Urine filter membrane photographed through a 4× microscope objective. Field of view: about 1.5 mm wide and 1.1 mm high.
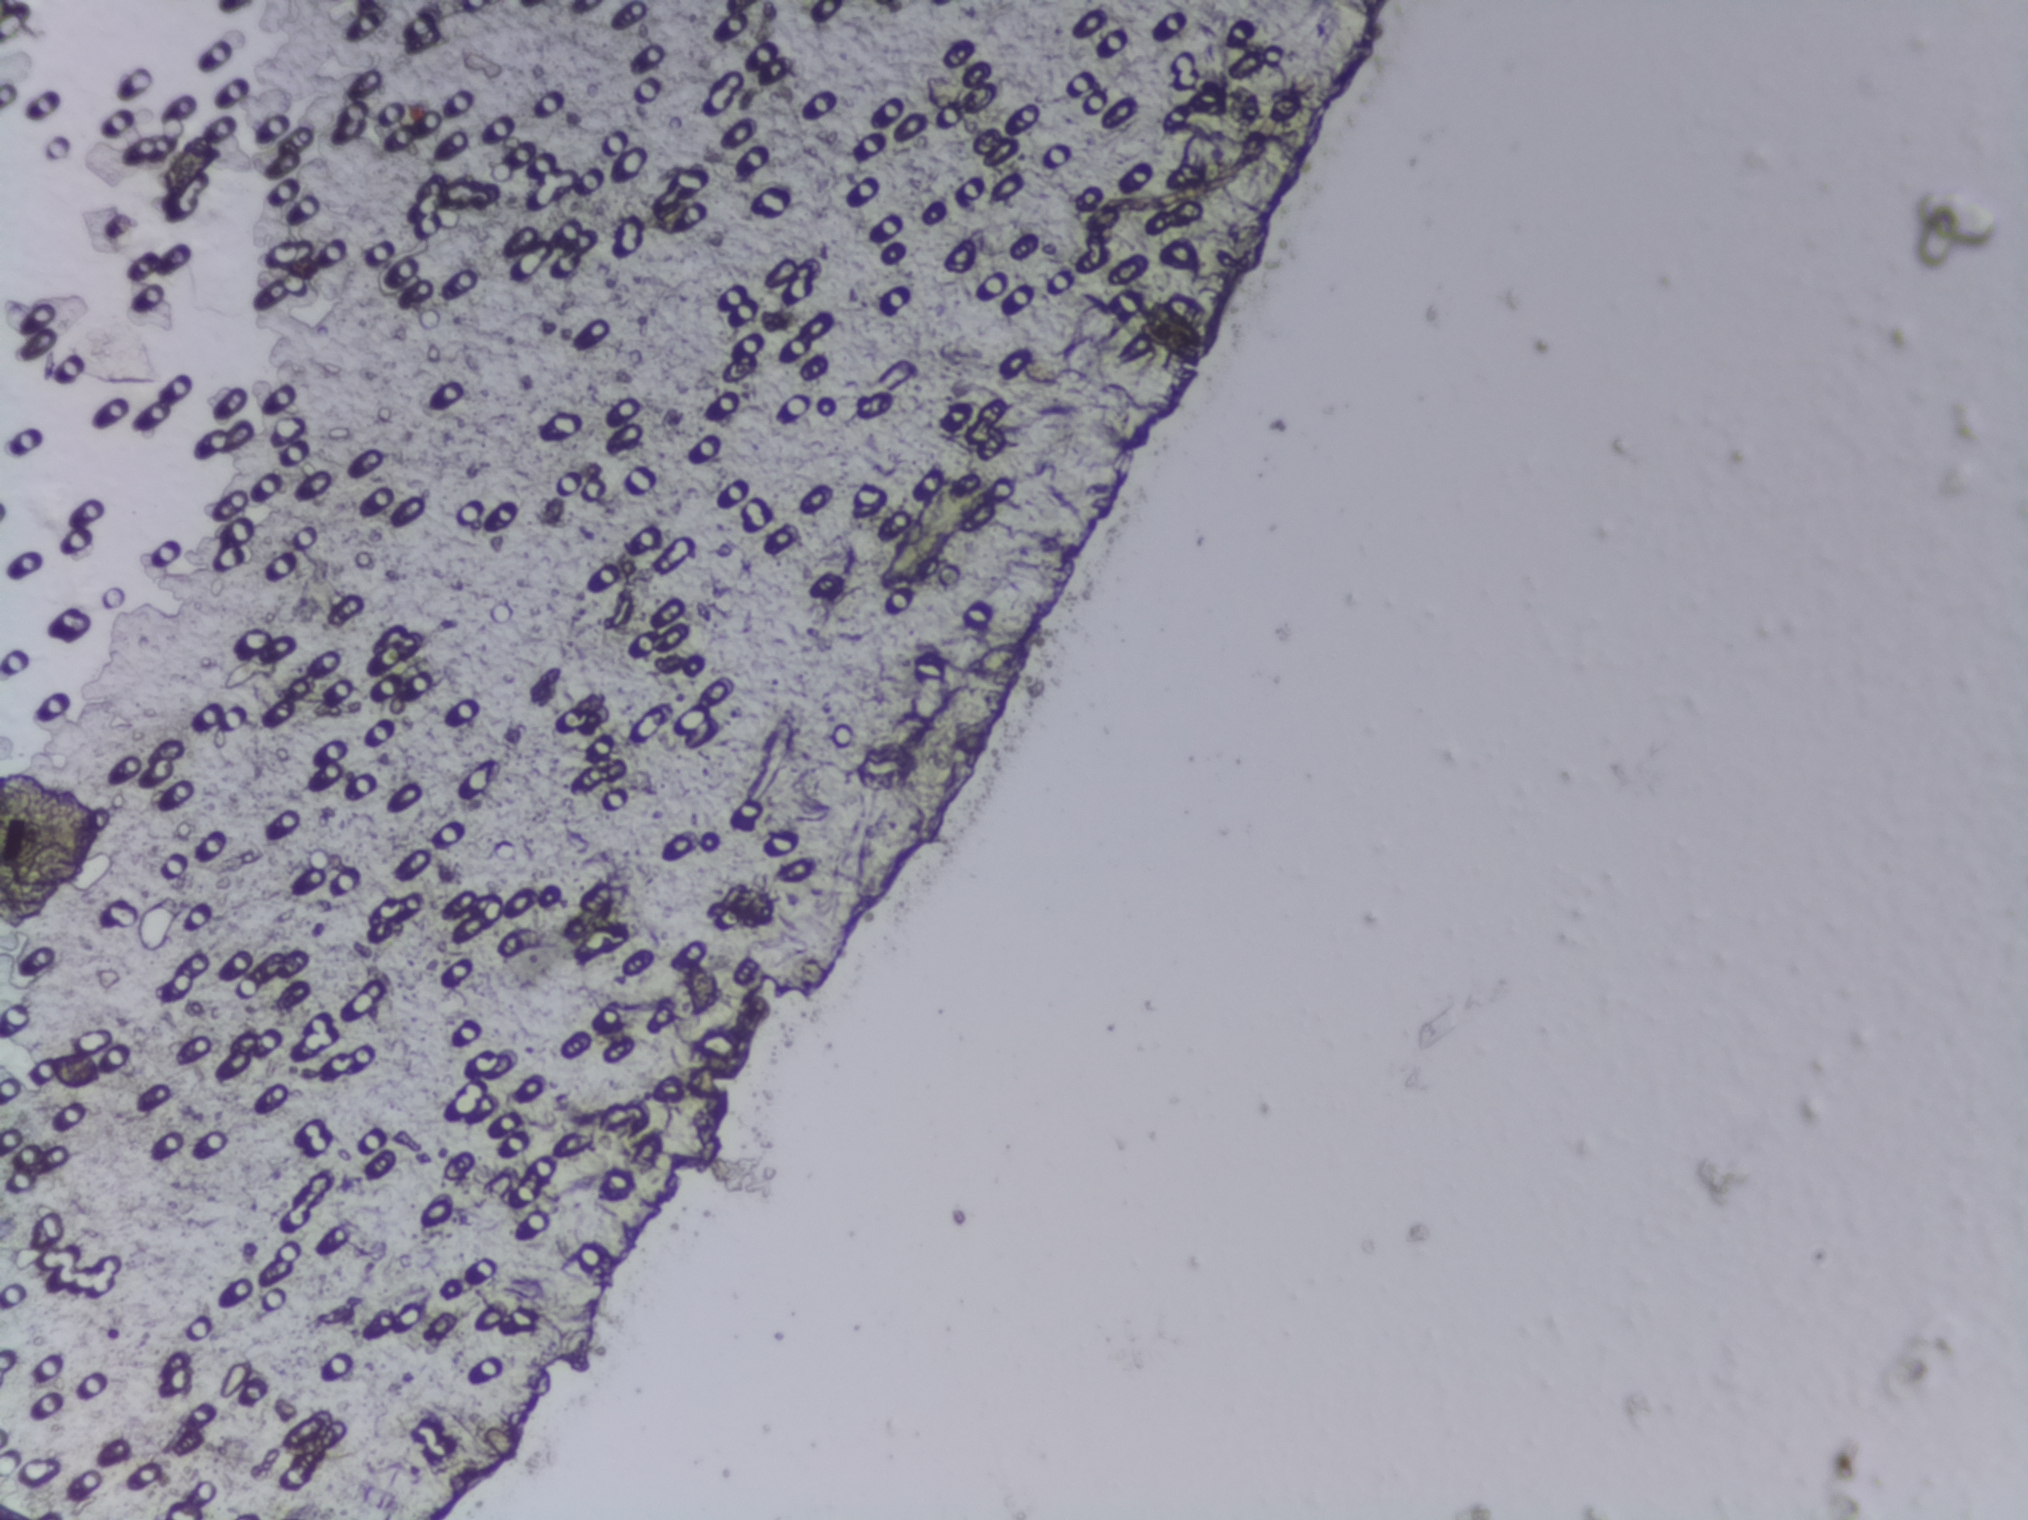
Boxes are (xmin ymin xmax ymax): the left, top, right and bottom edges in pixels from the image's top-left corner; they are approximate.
No Schistosoma egg is outlined in this image's expert annotation.